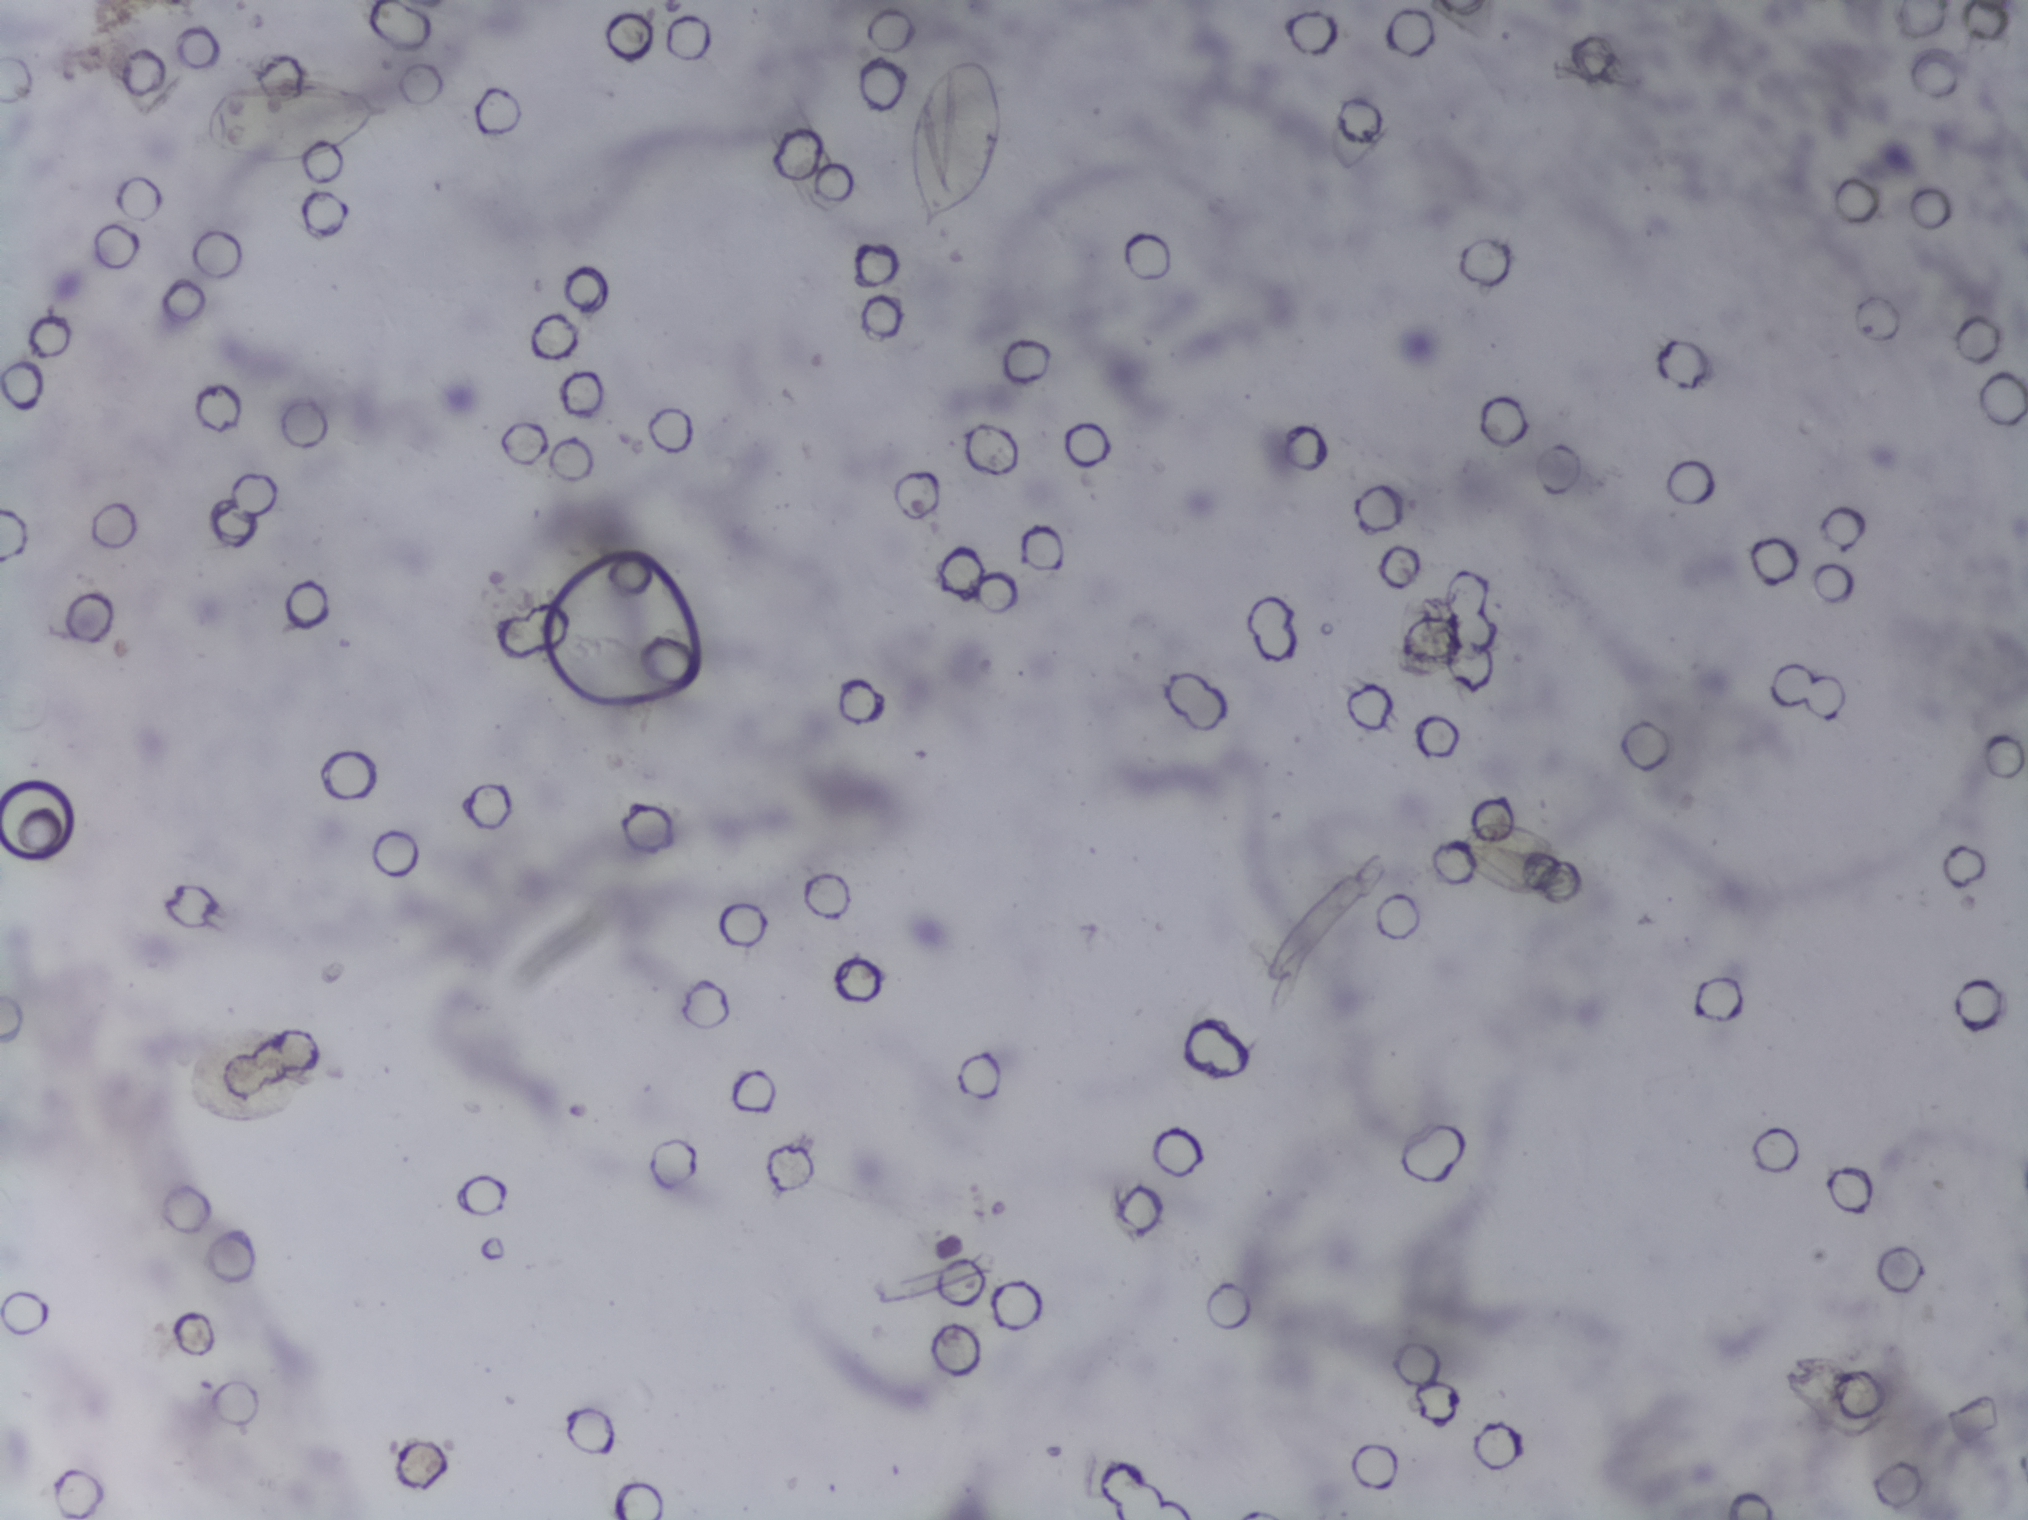
Photomicrograph of a urine filtration membrane, 4× objective. The field of view is about 1.5 mm × 1.1 mm.
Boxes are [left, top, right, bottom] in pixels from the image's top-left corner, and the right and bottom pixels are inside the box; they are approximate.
{"schistosoma_egg_areas_xyxy_px": [[199, 75, 392, 163], [905, 54, 1007, 236]]}
The marked pixels themselves, not the boxes around them, cover about 0.9% of the image. Eggs that touch can end up inside the same outlined area.